Photograph from an automated digital microscope: urine filter membrane, 4× objective.
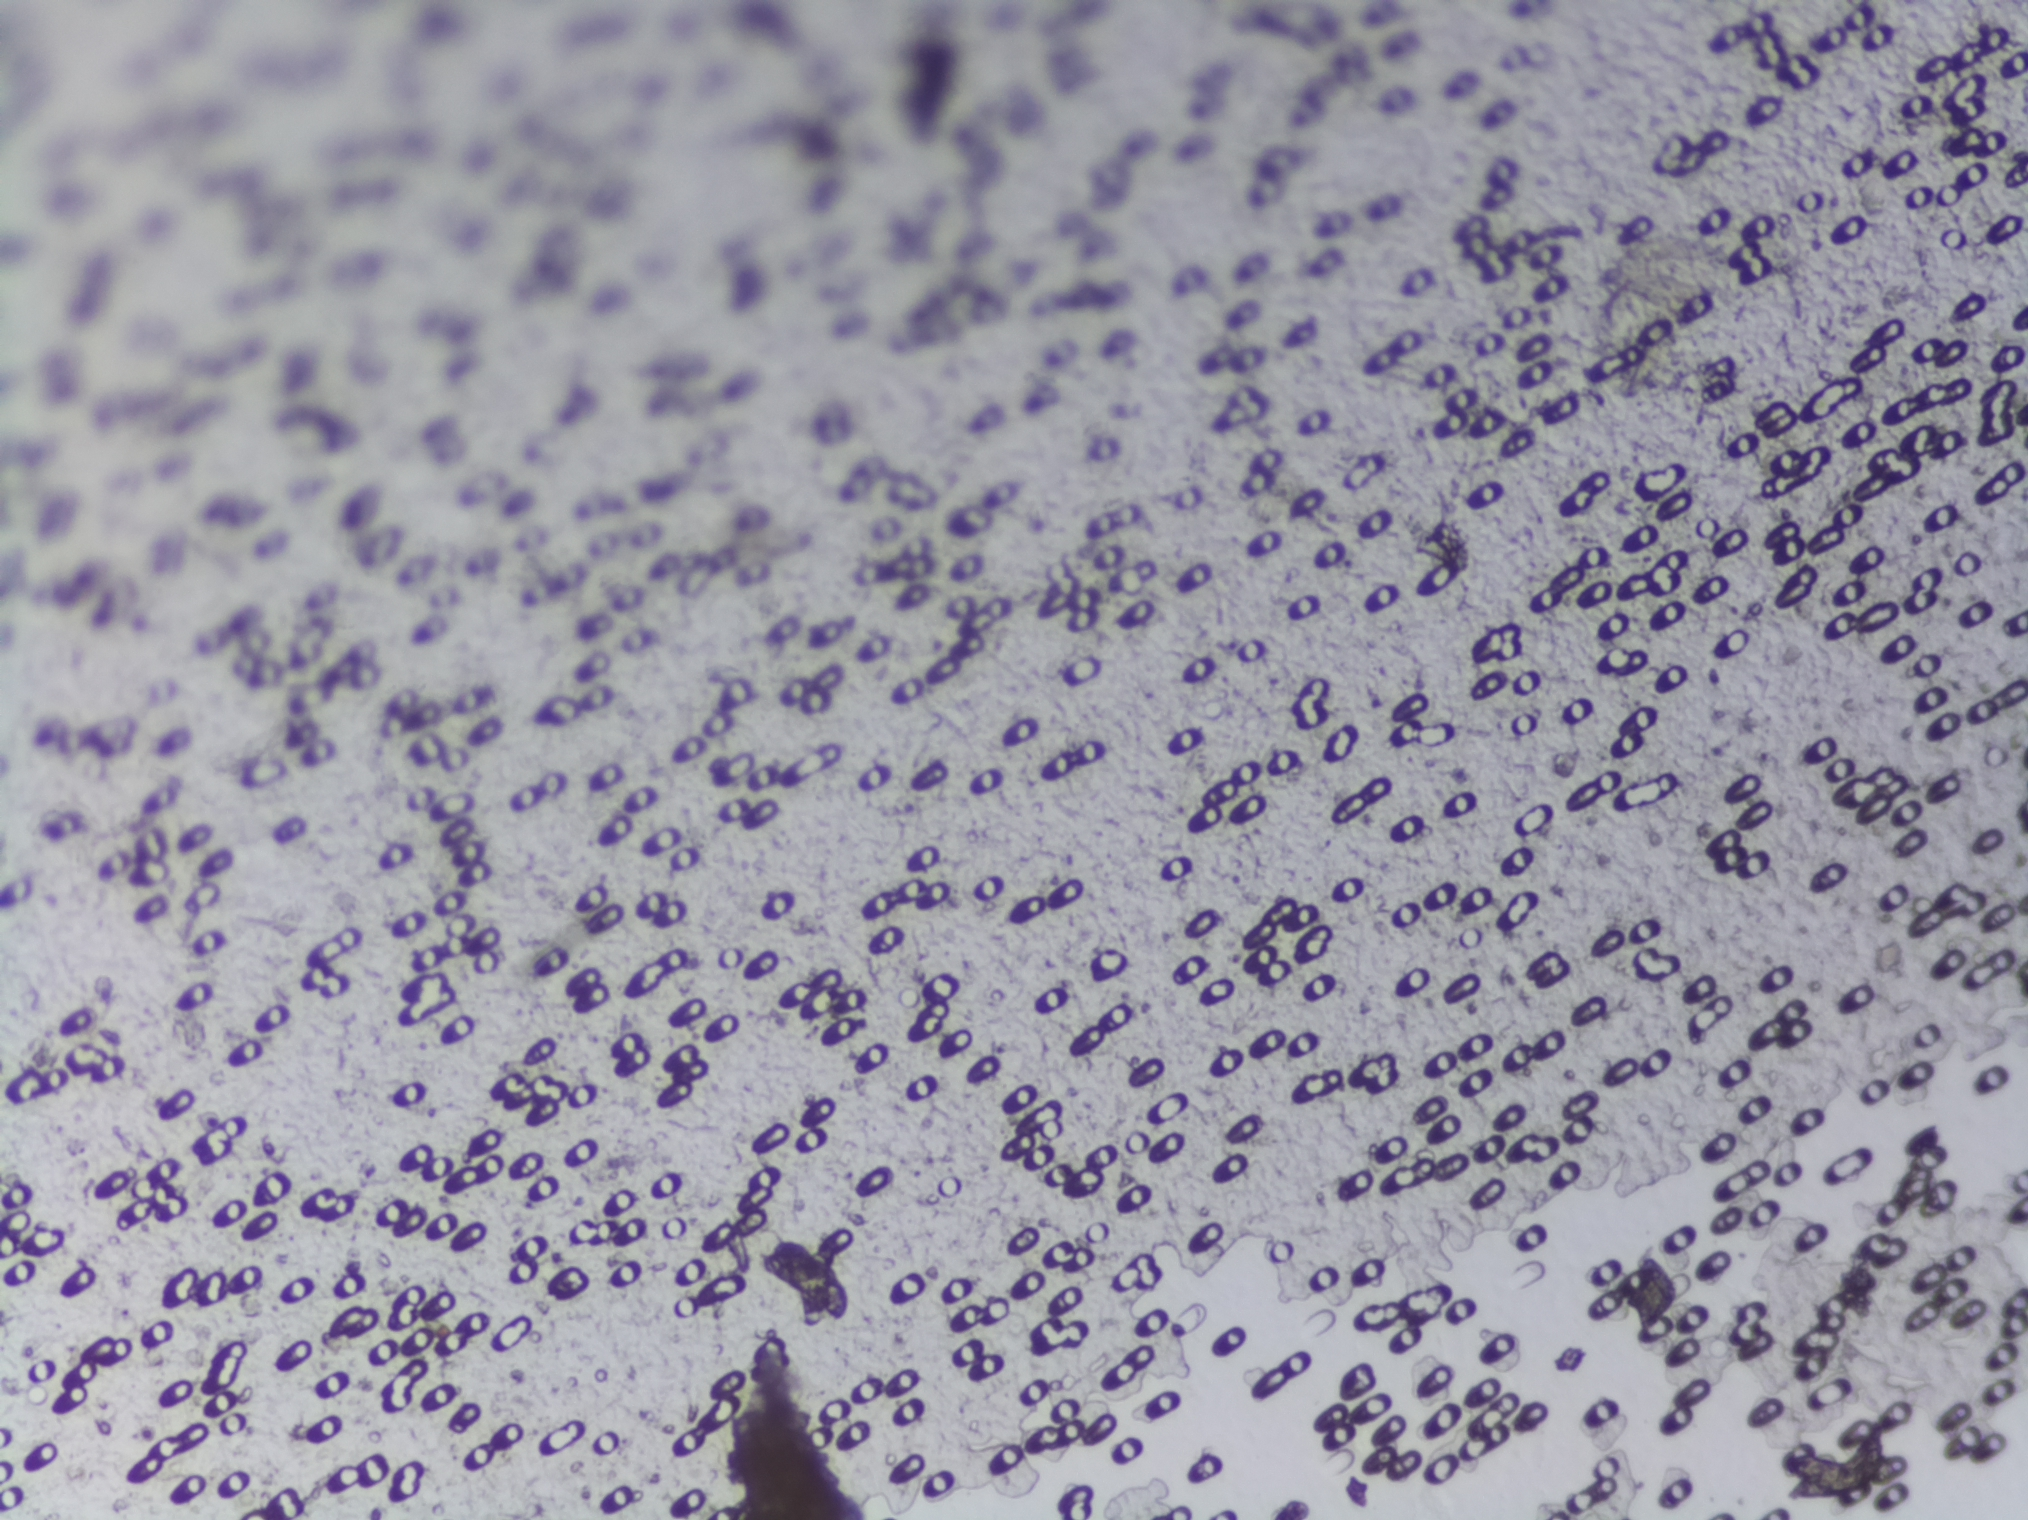
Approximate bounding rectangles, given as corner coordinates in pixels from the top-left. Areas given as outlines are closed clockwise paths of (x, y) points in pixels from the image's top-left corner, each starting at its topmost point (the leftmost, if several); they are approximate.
The expert annotation outlines no Schistosoma egg in this image.